Urine filter membrane photographed through a 4× microscope objective. Field of view: about 1.5 mm wide and 1.1 mm high.
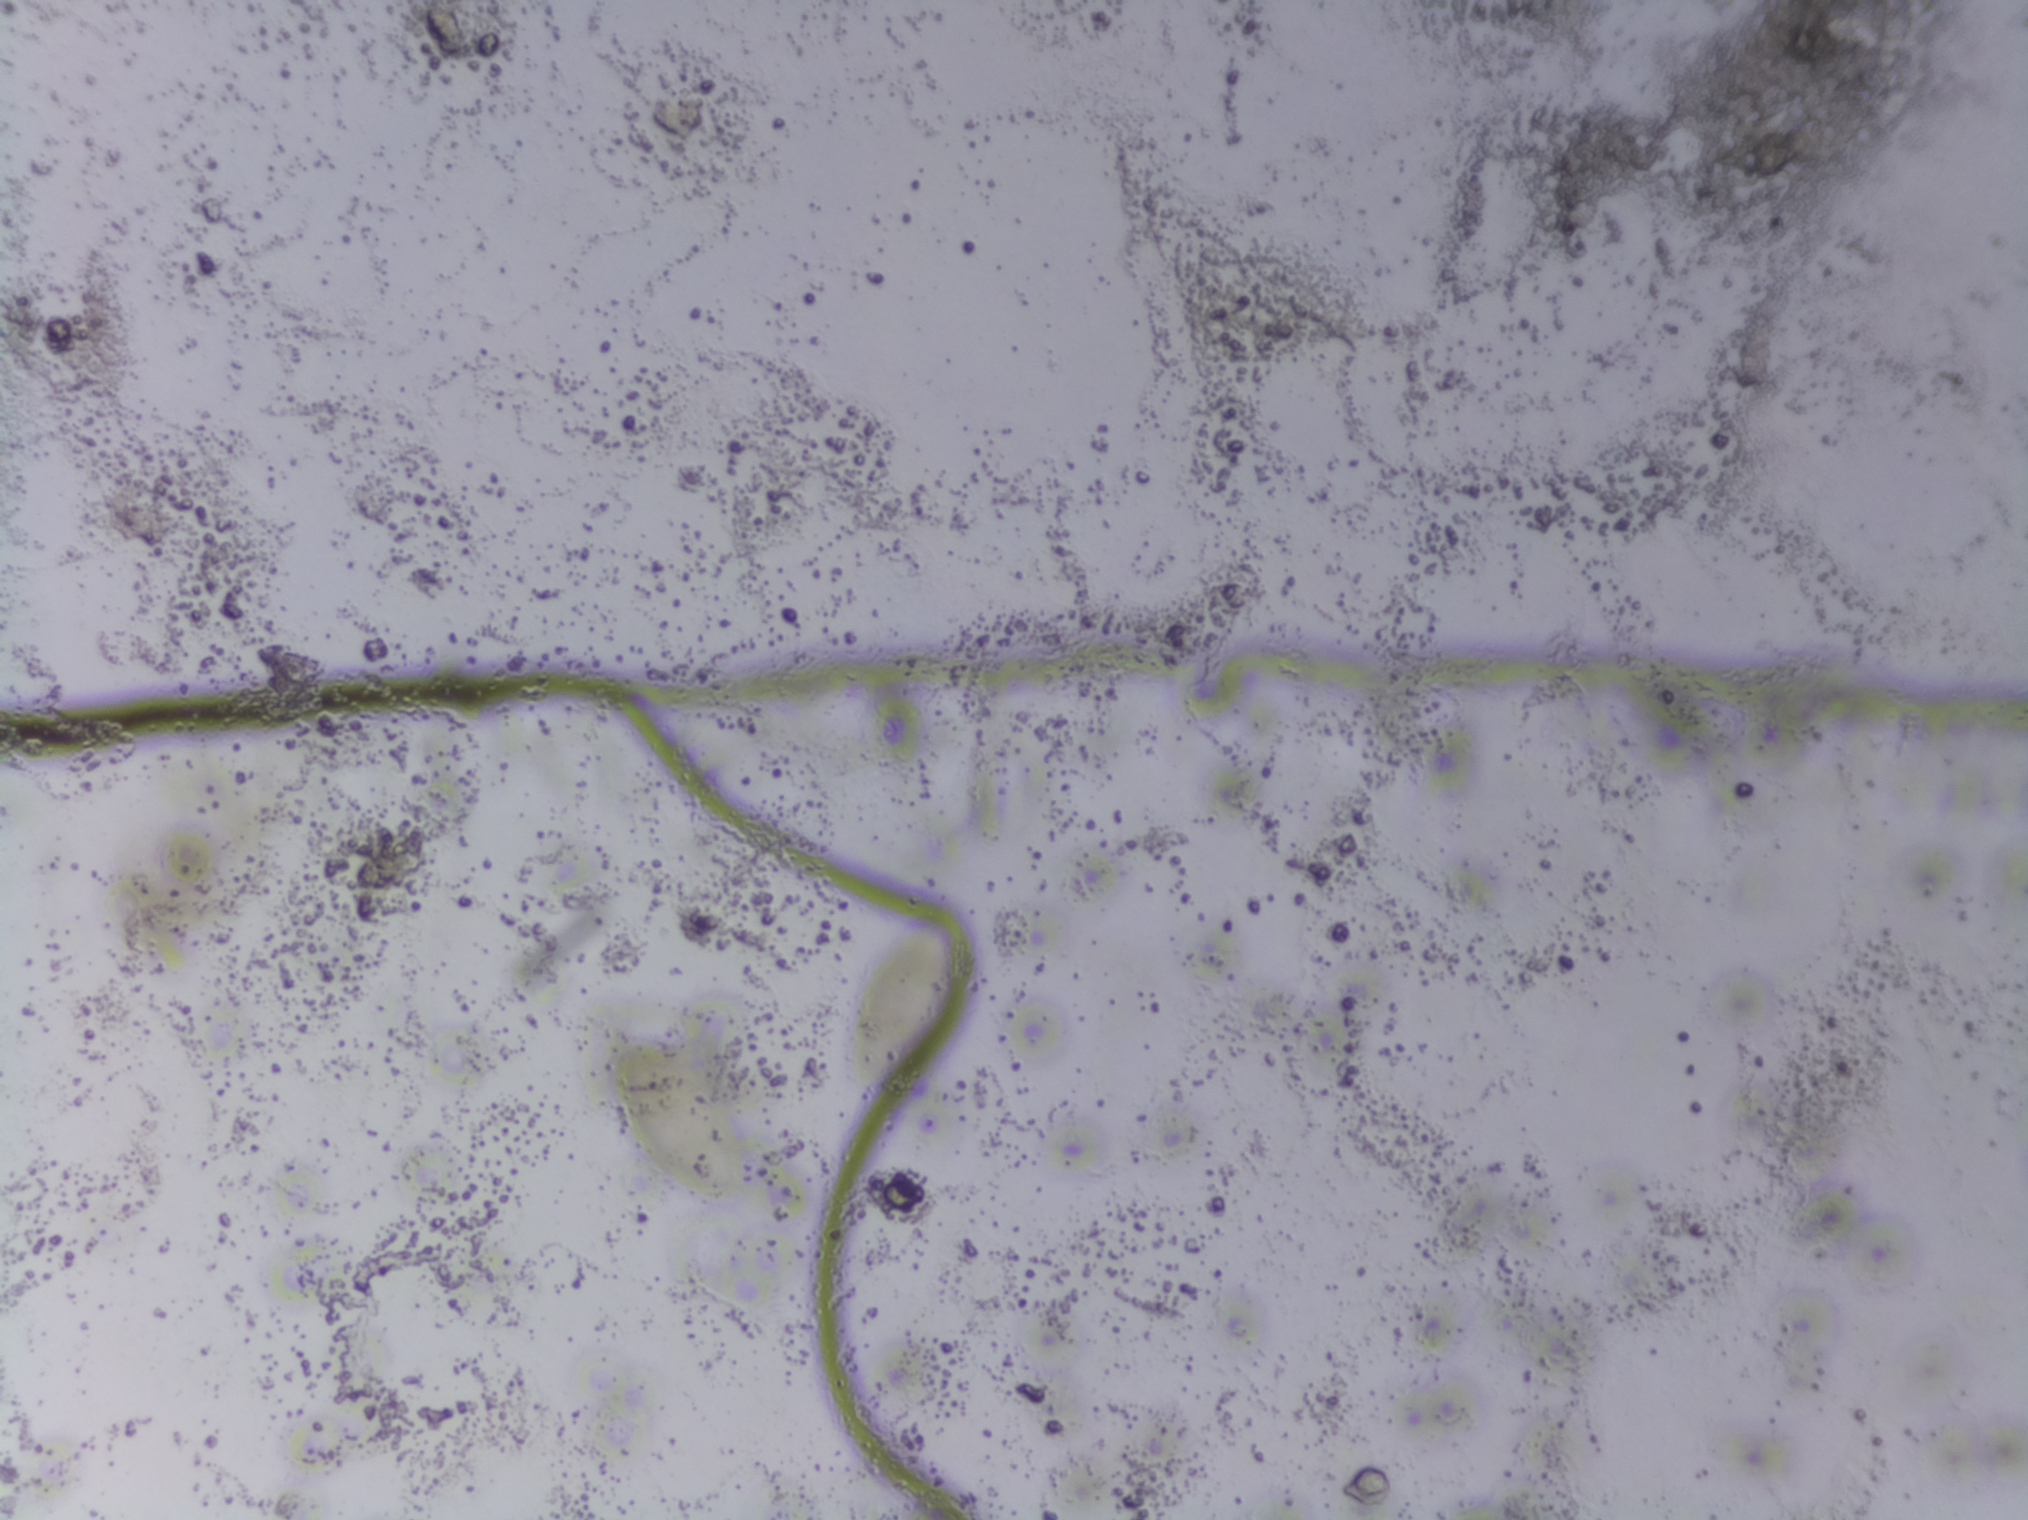
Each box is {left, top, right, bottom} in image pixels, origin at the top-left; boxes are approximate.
The expert annotation outlines no Schistosoma egg in this image.